Urine filter membrane photographed through a 4× microscope objective. Field of view: about 1.5 mm wide and 1.1 mm high.
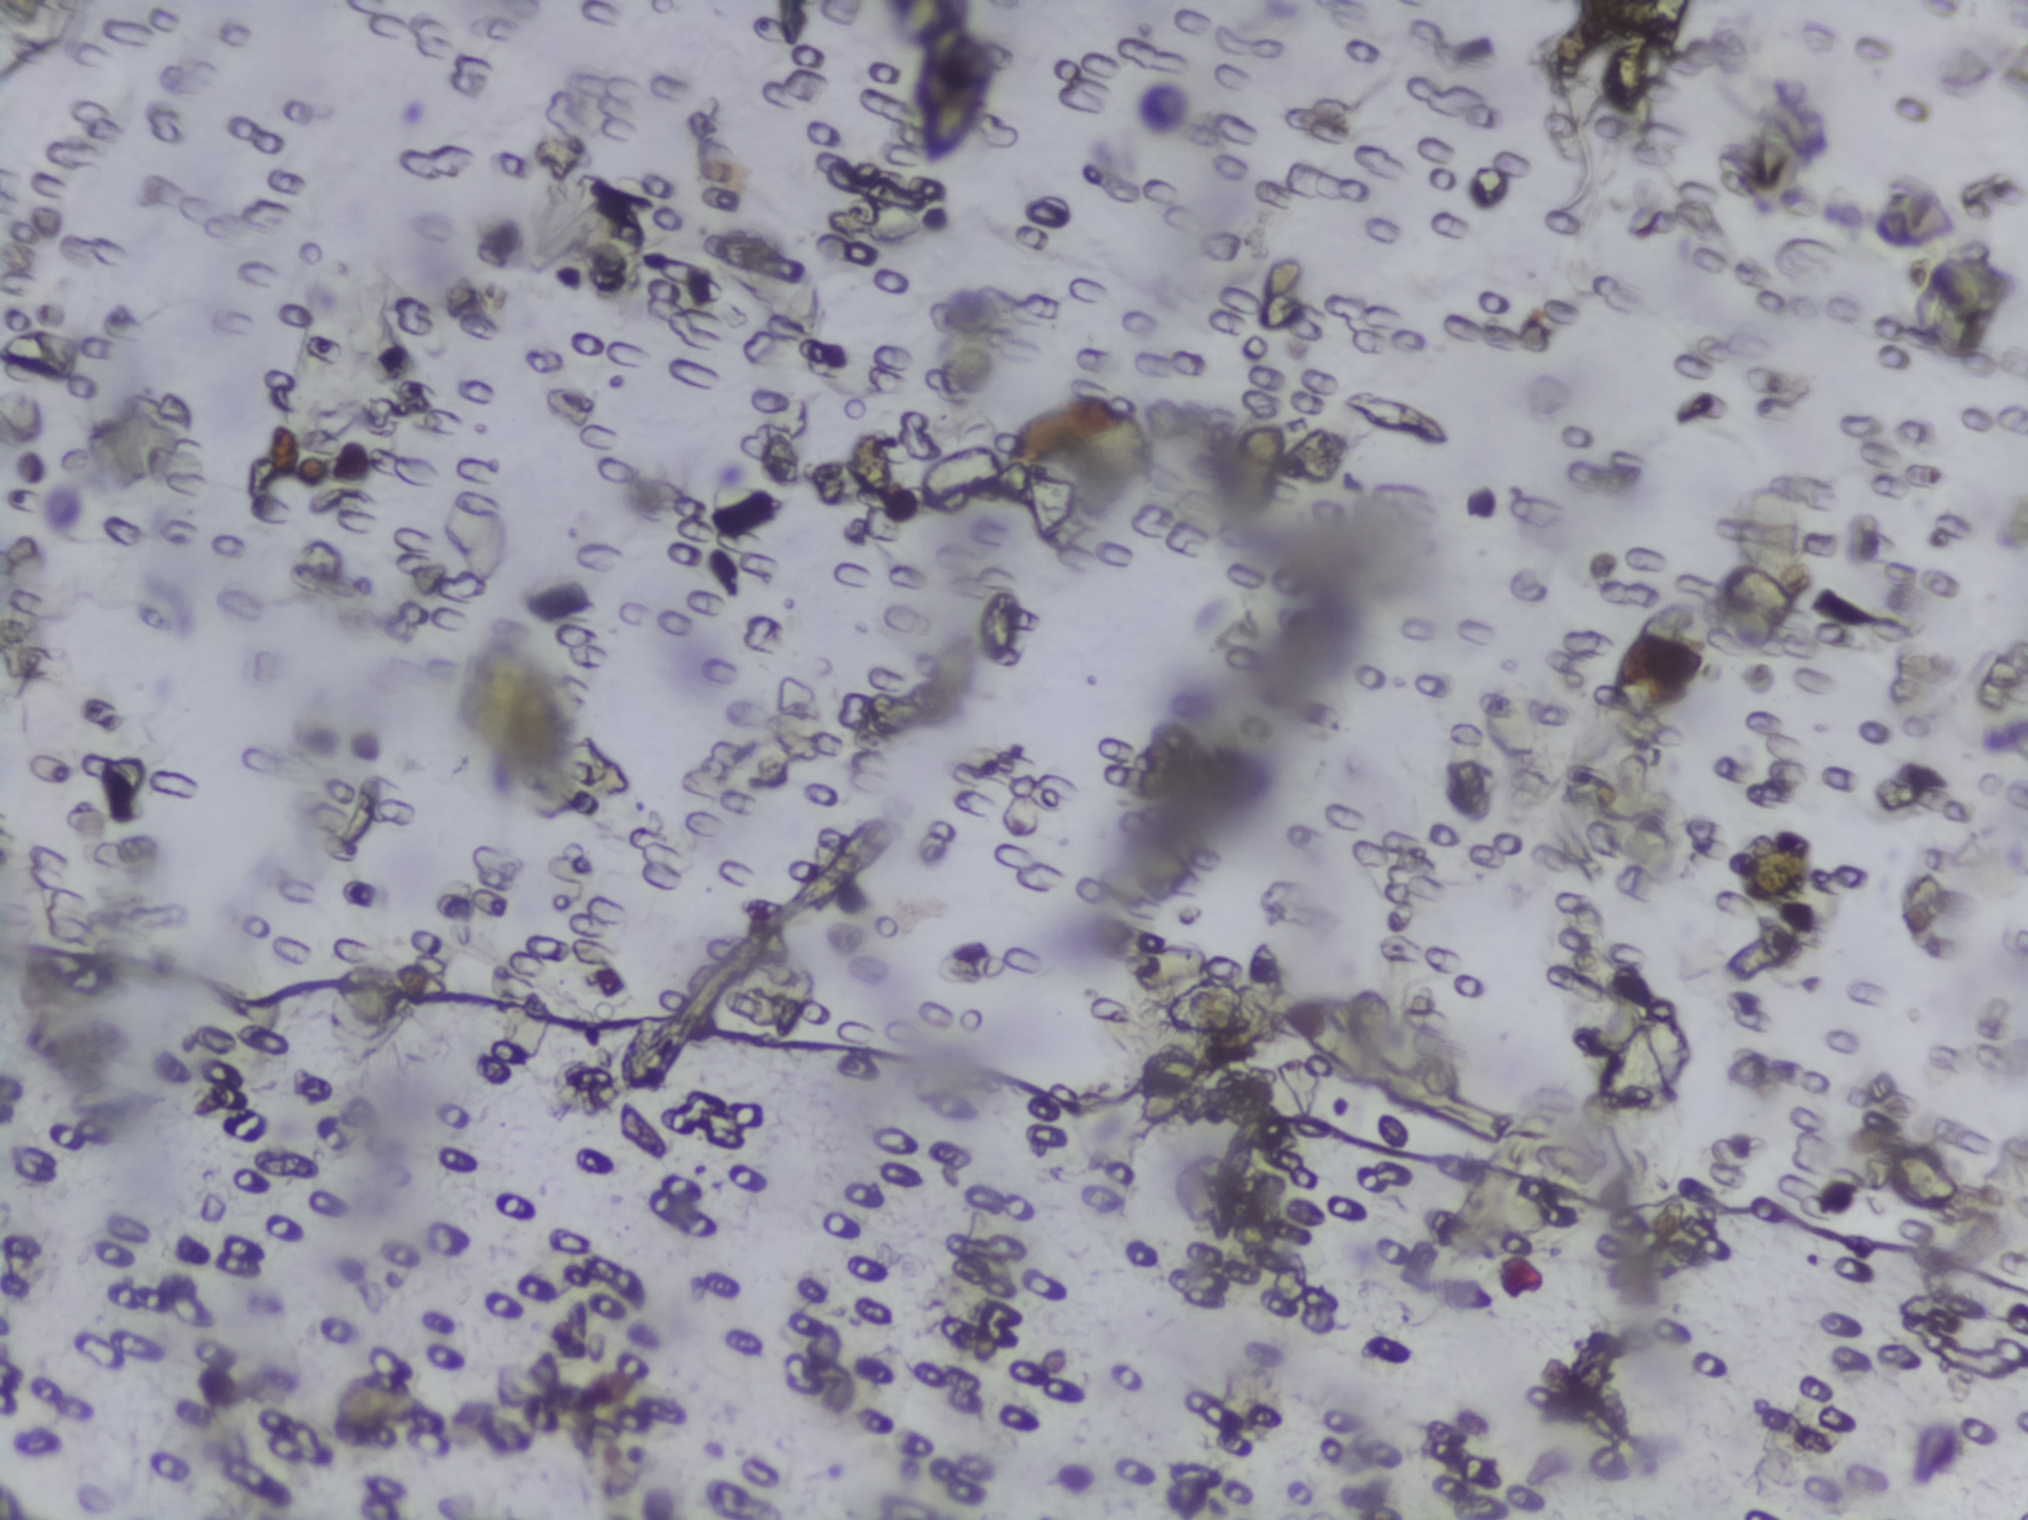
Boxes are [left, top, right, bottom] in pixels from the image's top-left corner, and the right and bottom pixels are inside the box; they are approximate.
{"schistosoma_egg_areas_xyxy_px": [[916, 13, 1001, 161]]}
Eggs that touch can end up inside the same outlined area.